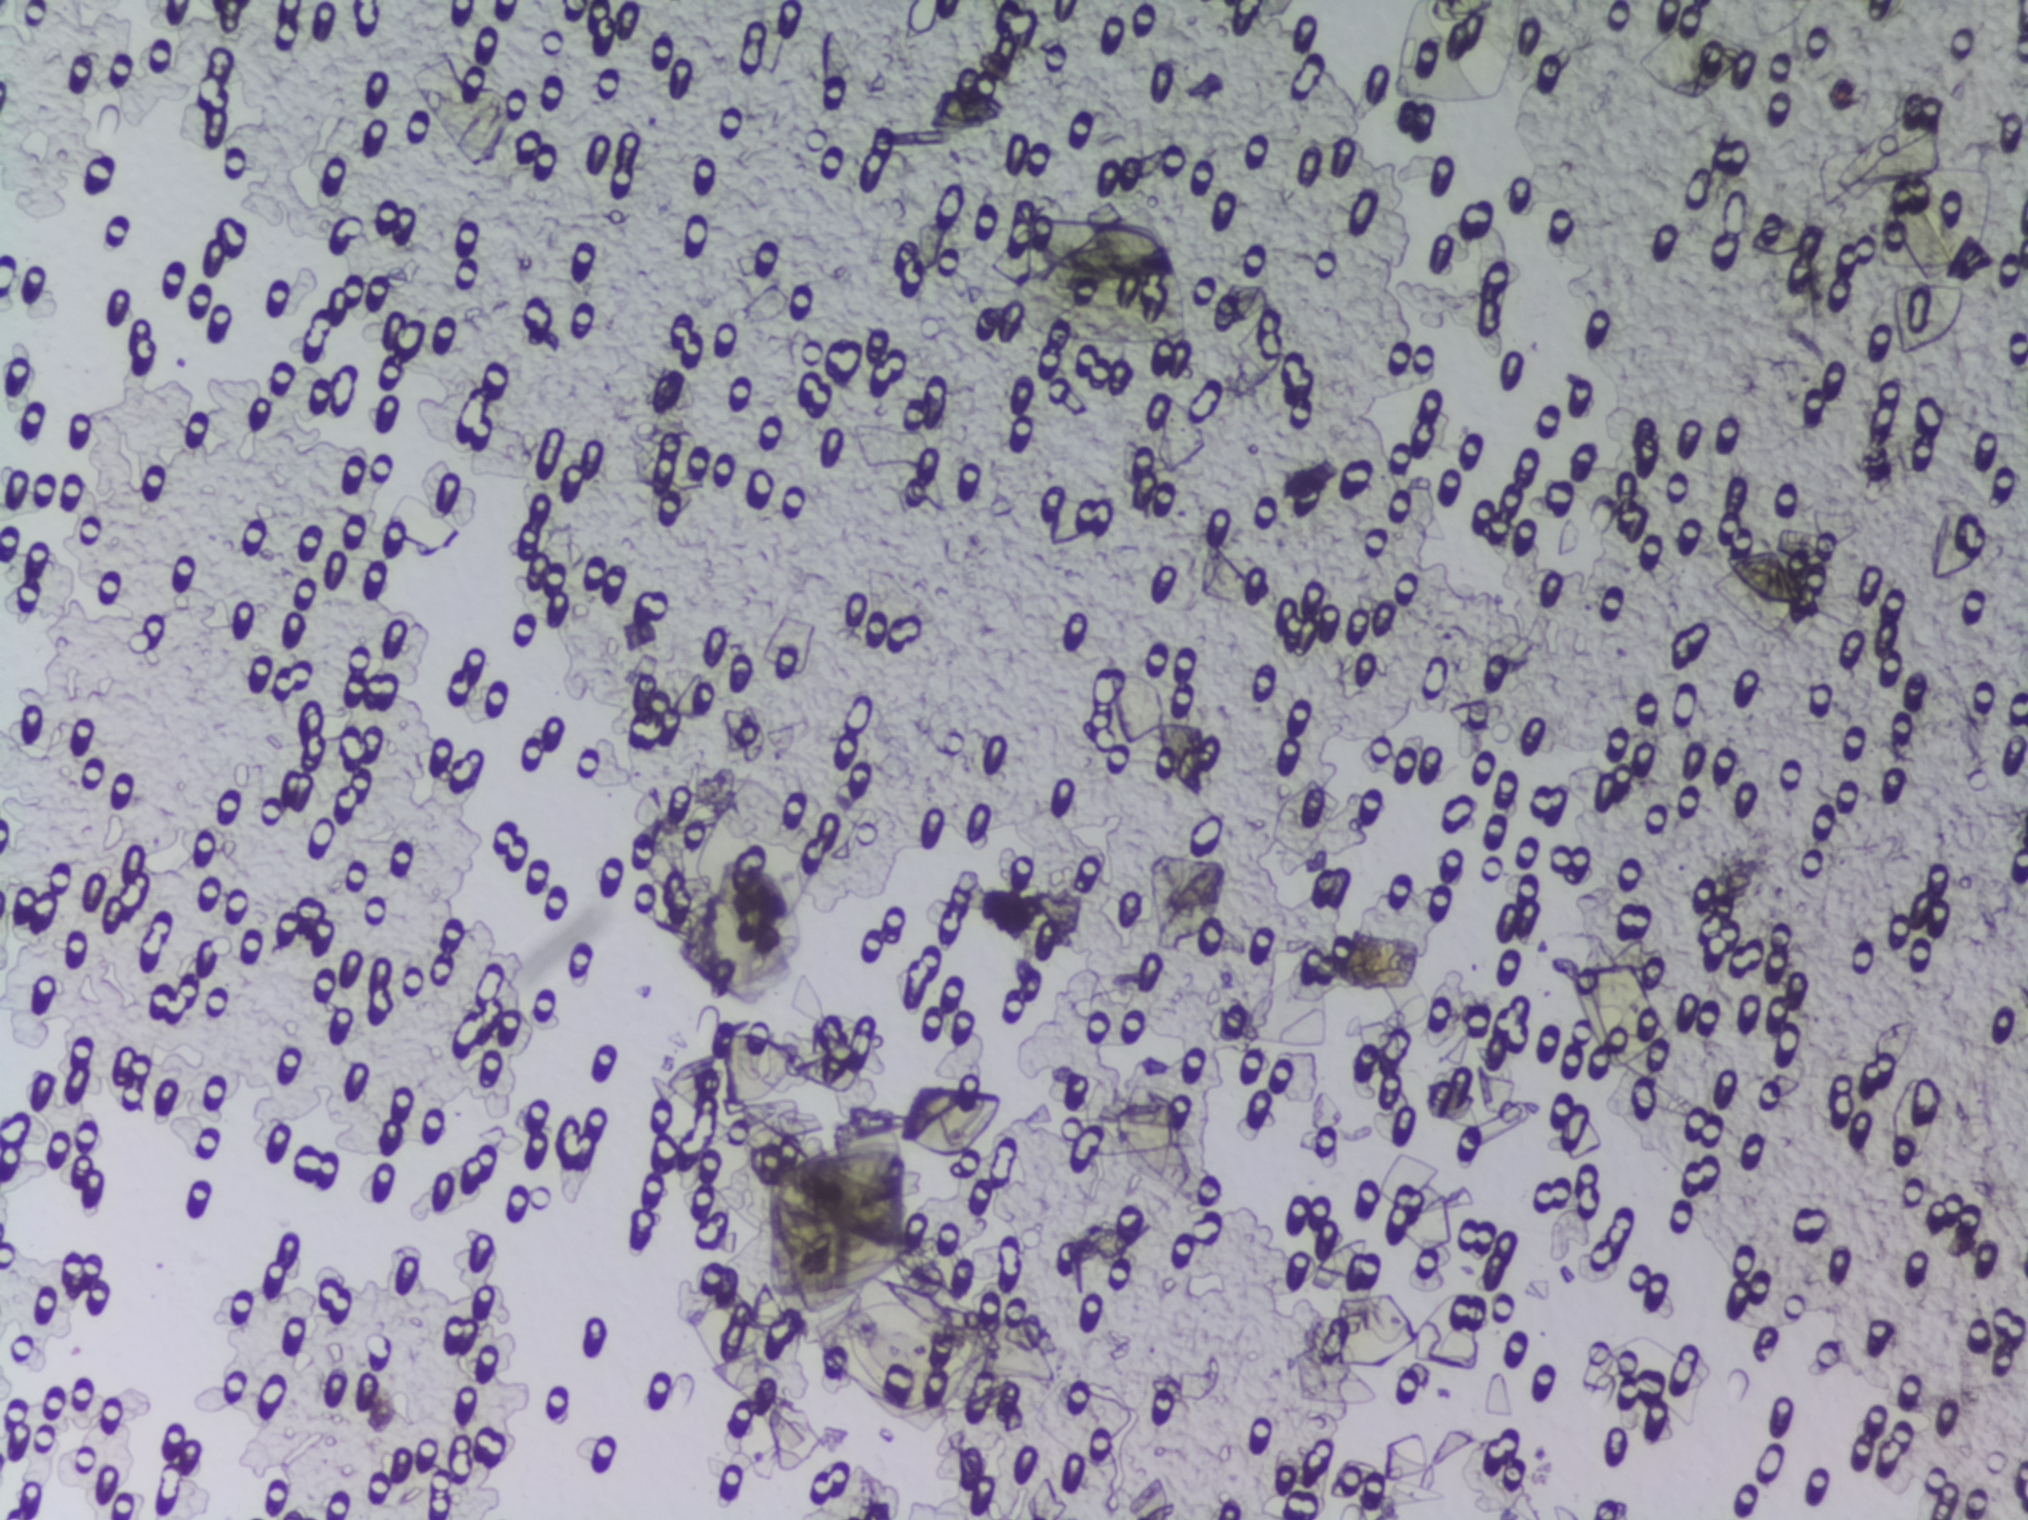
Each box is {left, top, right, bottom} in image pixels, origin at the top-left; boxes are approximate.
The expert annotation marks no Schistosoma egg in this field of view.
One field of view of a urine filter membrane, 4× objective, 2028 × 1520 pixels.